Photograph from an automated digital microscope: urine filter membrane, 4× objective.
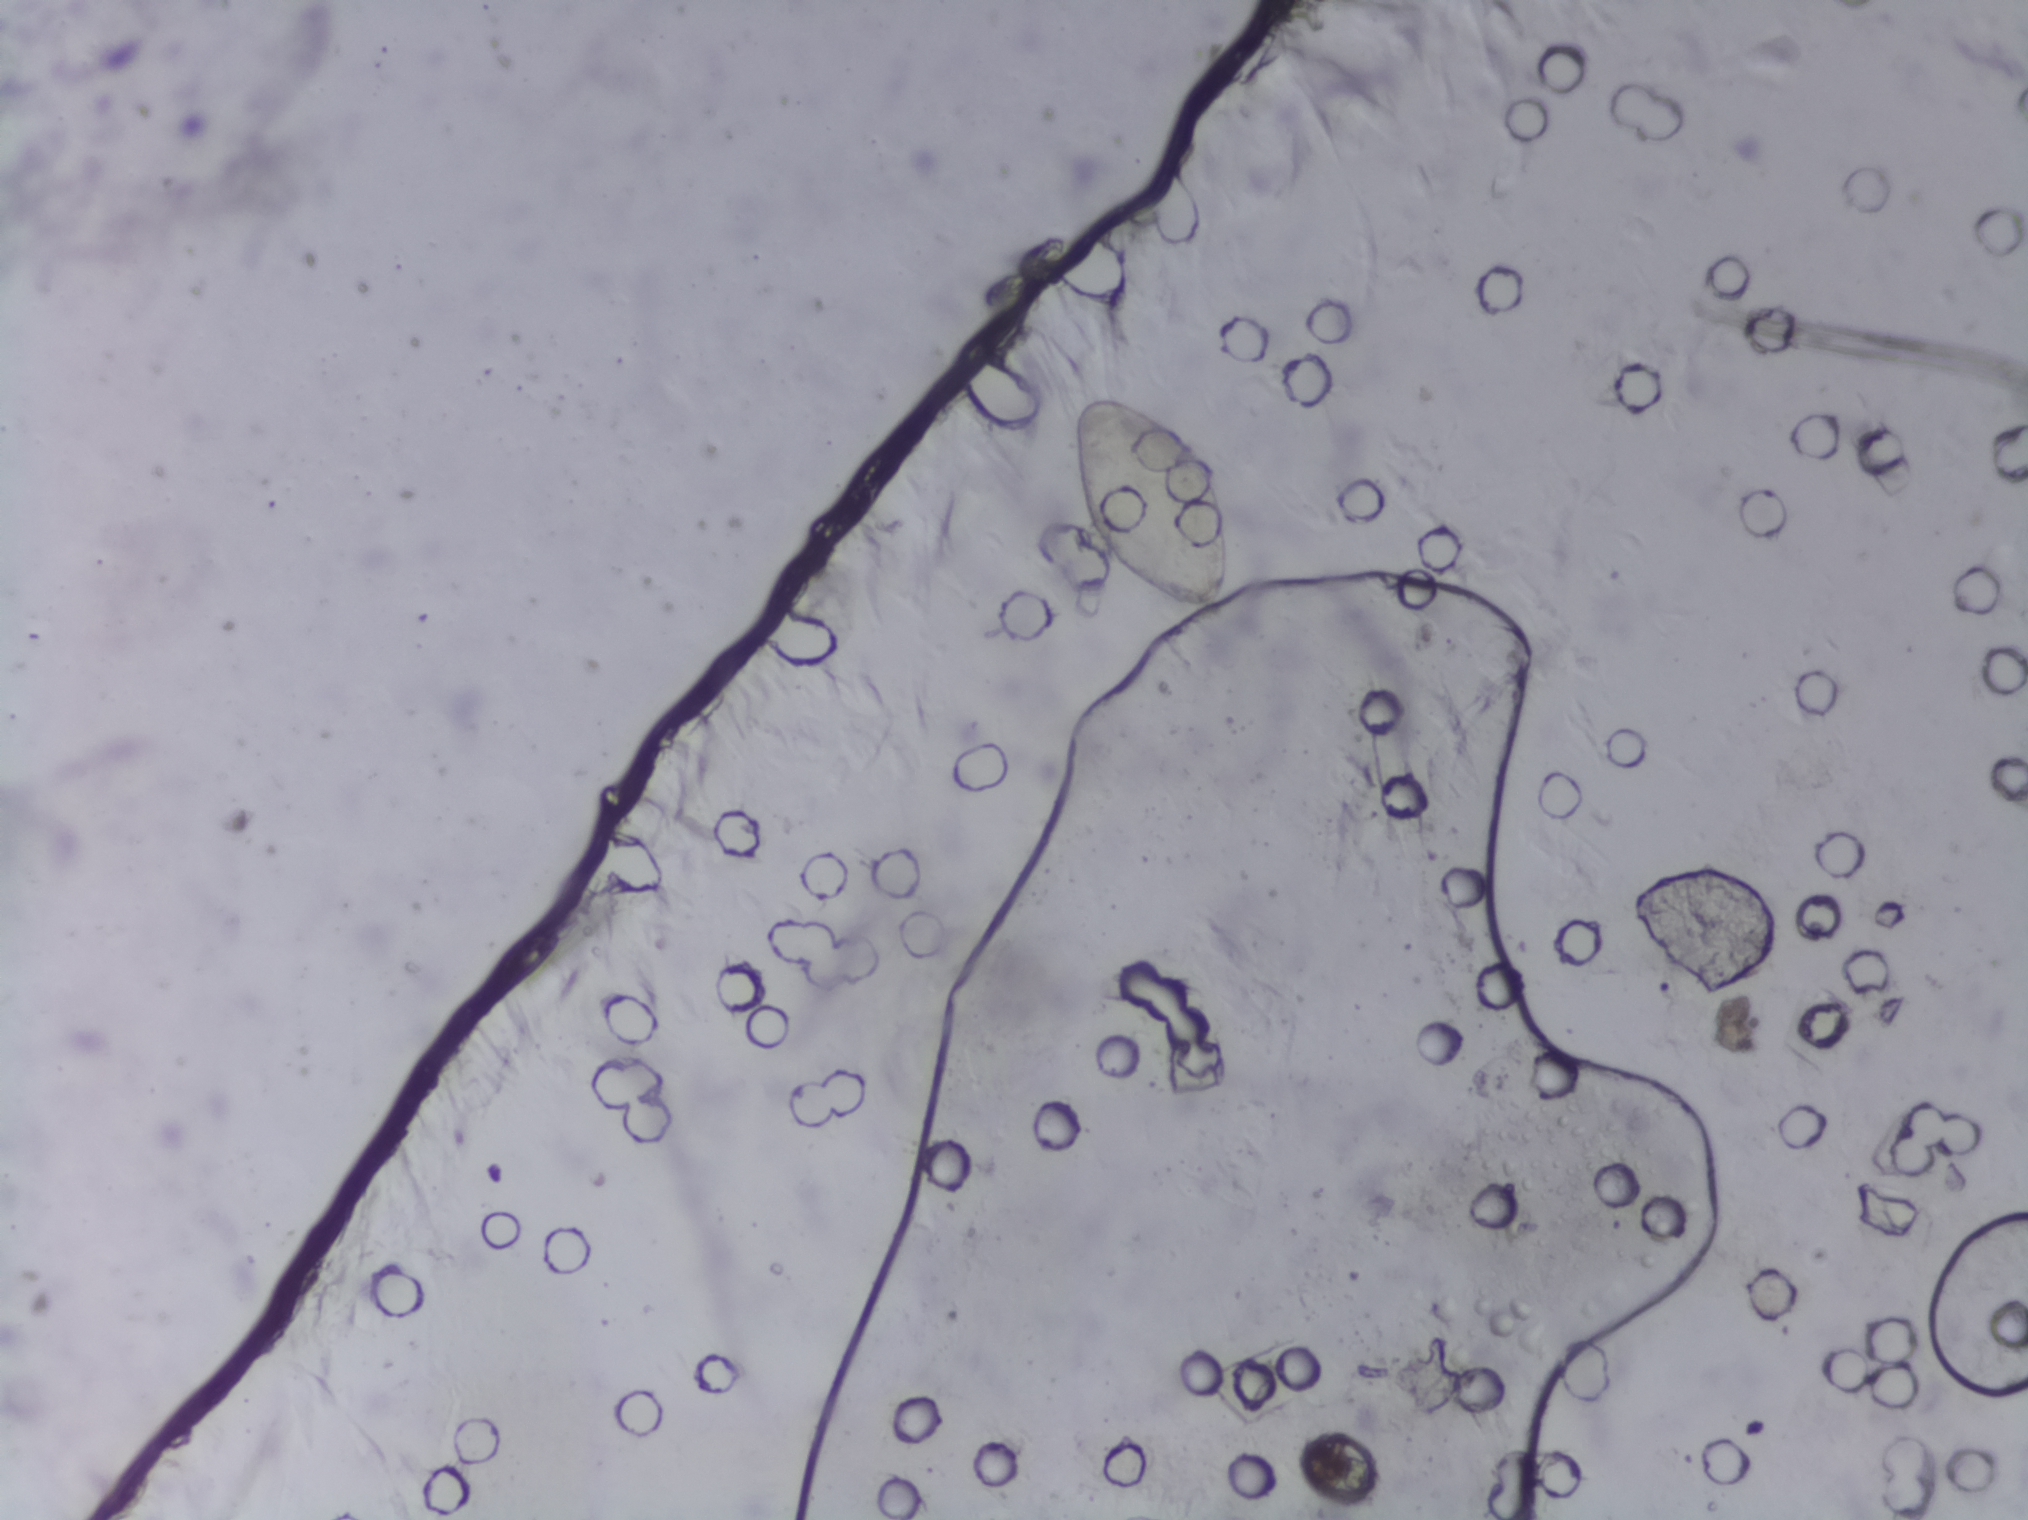
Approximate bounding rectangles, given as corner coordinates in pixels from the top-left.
Areas outlined as Schistosoma eggs: (x1=1067, y1=387, x2=1236, y2=628). Eggs that touch can end up inside the same outlined area.